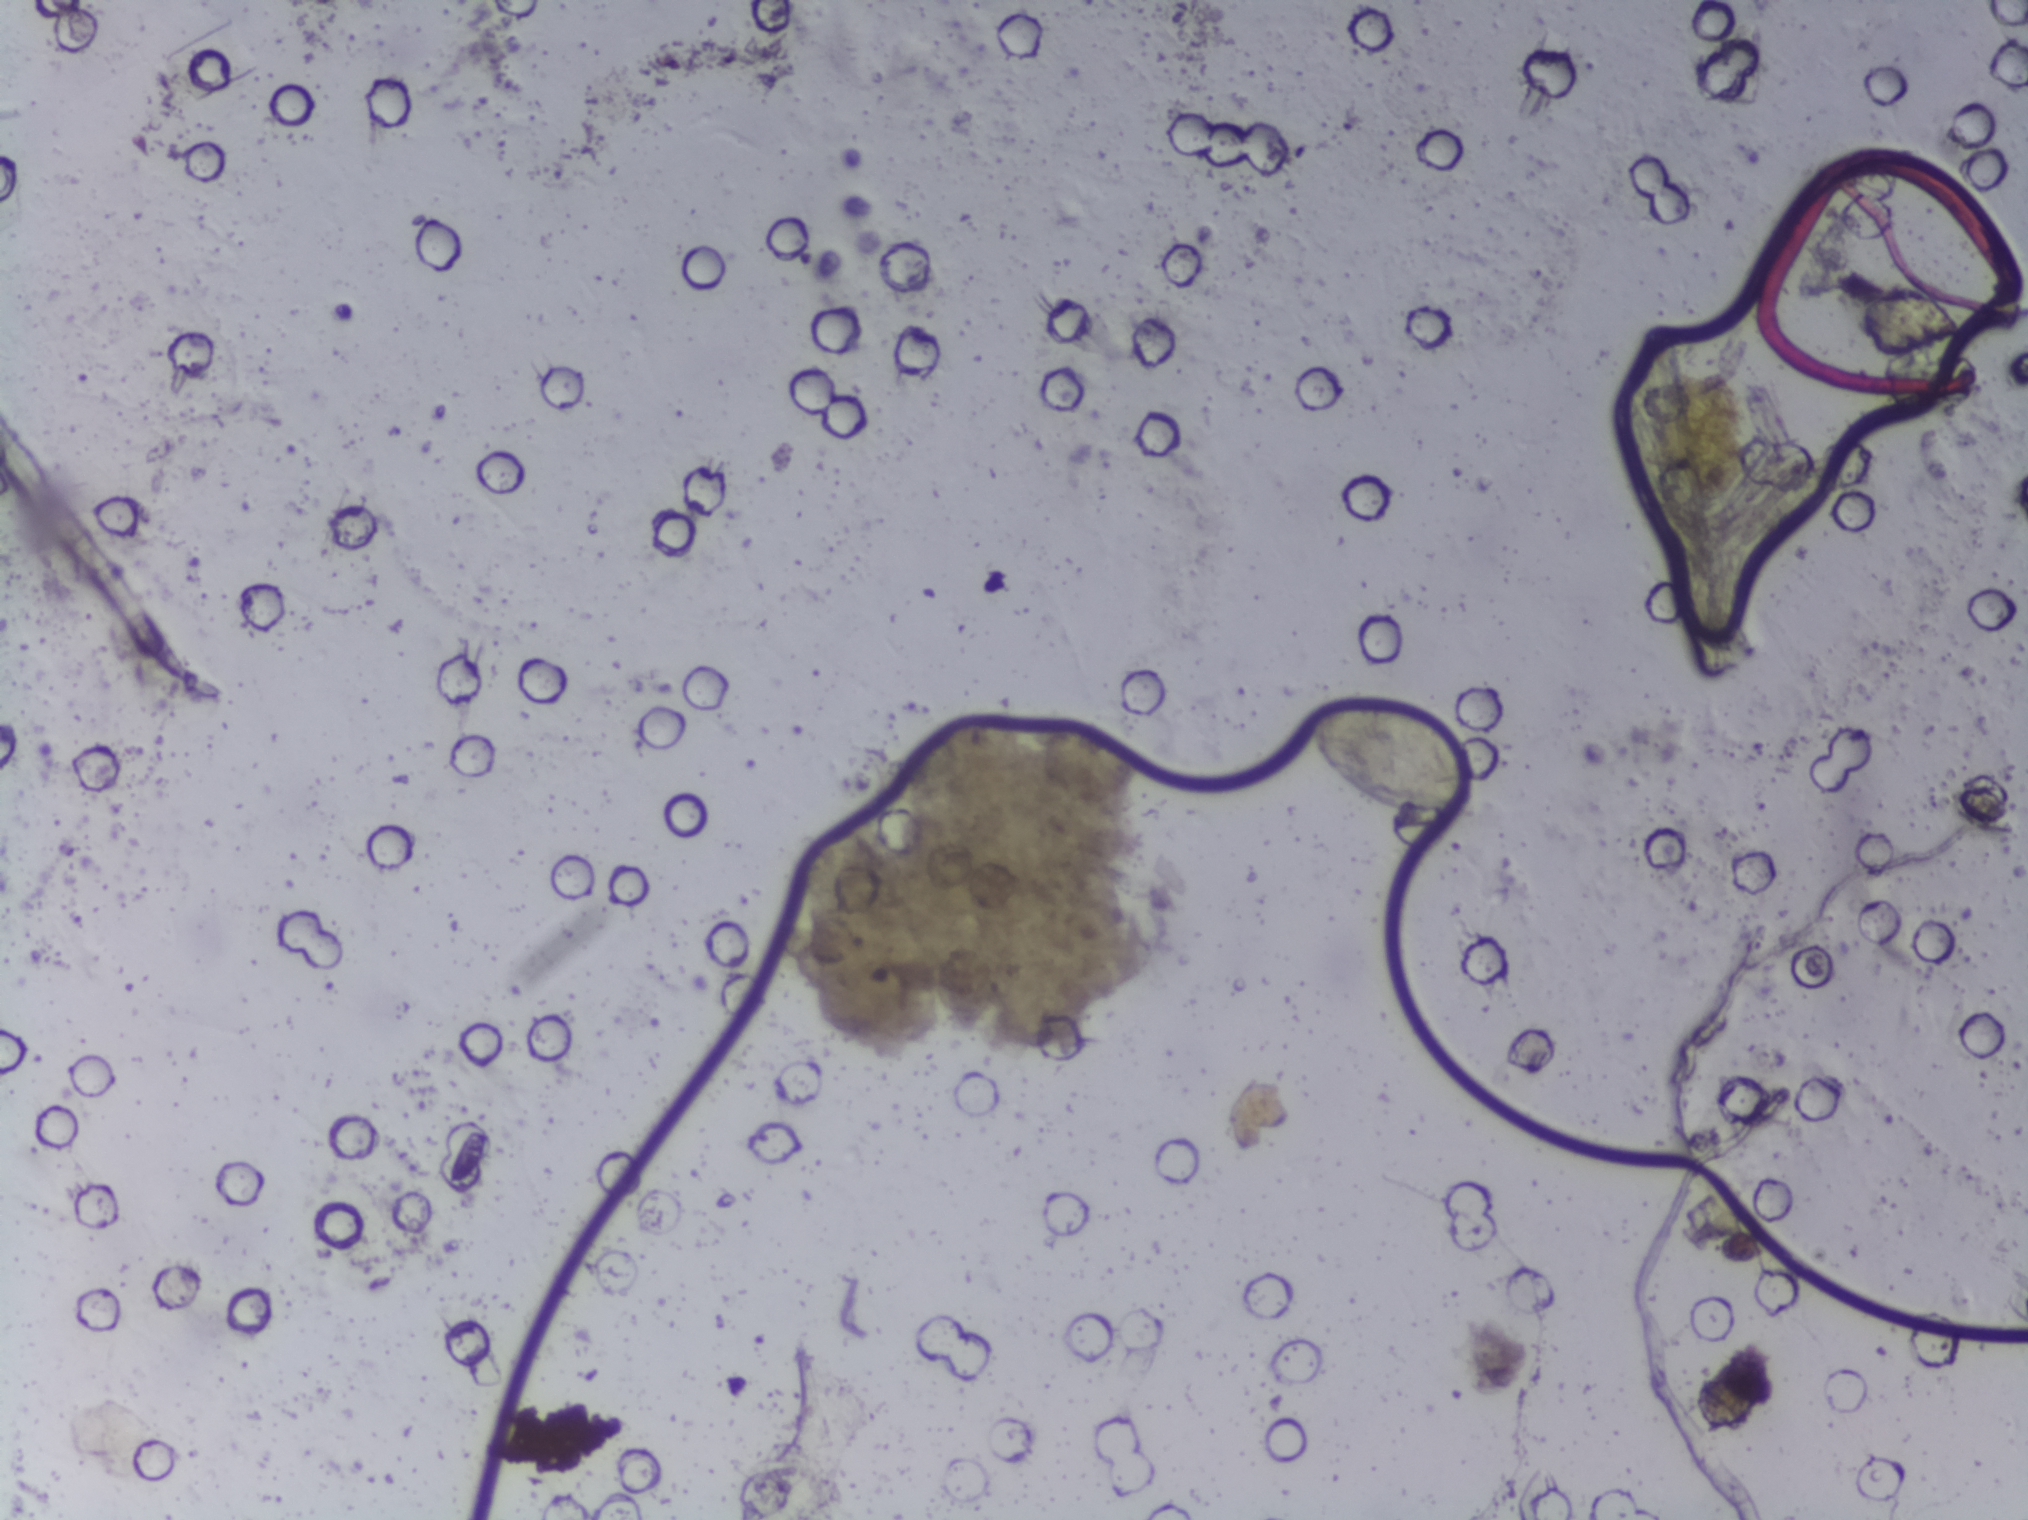
Photograph from an automated digital microscope: urine filter membrane, 4× objective.
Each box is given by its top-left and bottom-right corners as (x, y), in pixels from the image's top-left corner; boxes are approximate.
Areas outlined as Schistosoma eggs: top-left (1302, 697), bottom-right (1485, 820). A single outlined area may contain several eggs.